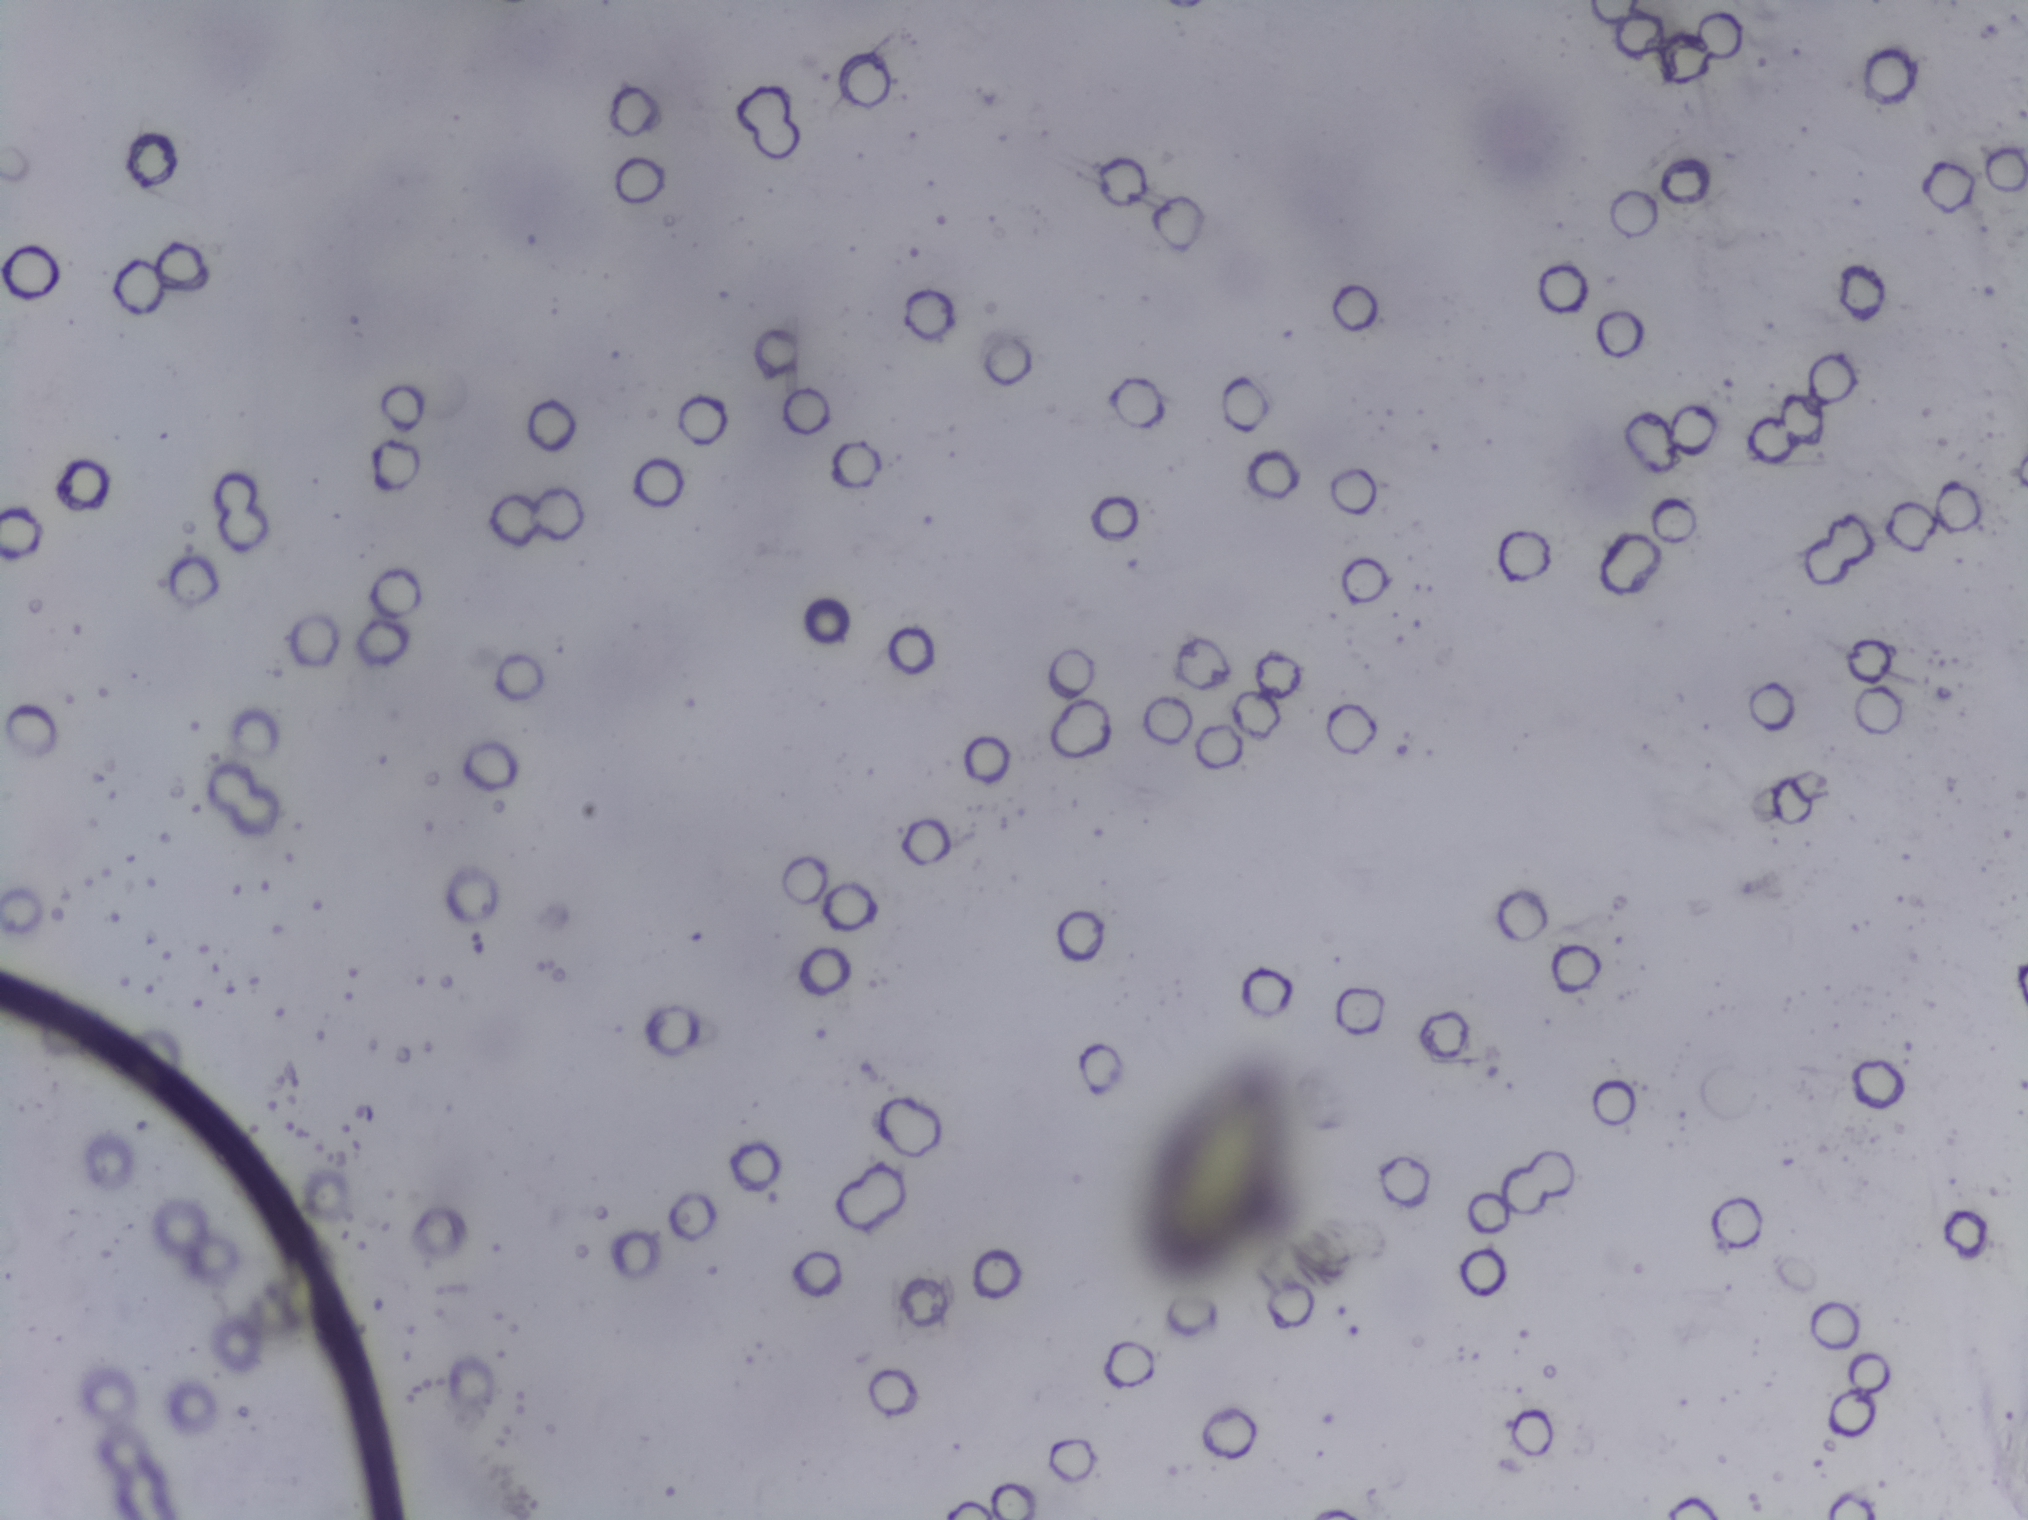
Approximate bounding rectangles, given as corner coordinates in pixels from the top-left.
One area of this image is outlined as Schistosoma eggs: (x1=1140, y1=1045, x2=1295, y2=1296). An outlined area can hold more than one egg.
Photomicrograph of a urine filtration membrane, 4× objective.